Microscope photograph (4× objective) of a membrane that a urine sample was filtered through. Field of view: about 1.5 mm wide and 1.1 mm high.
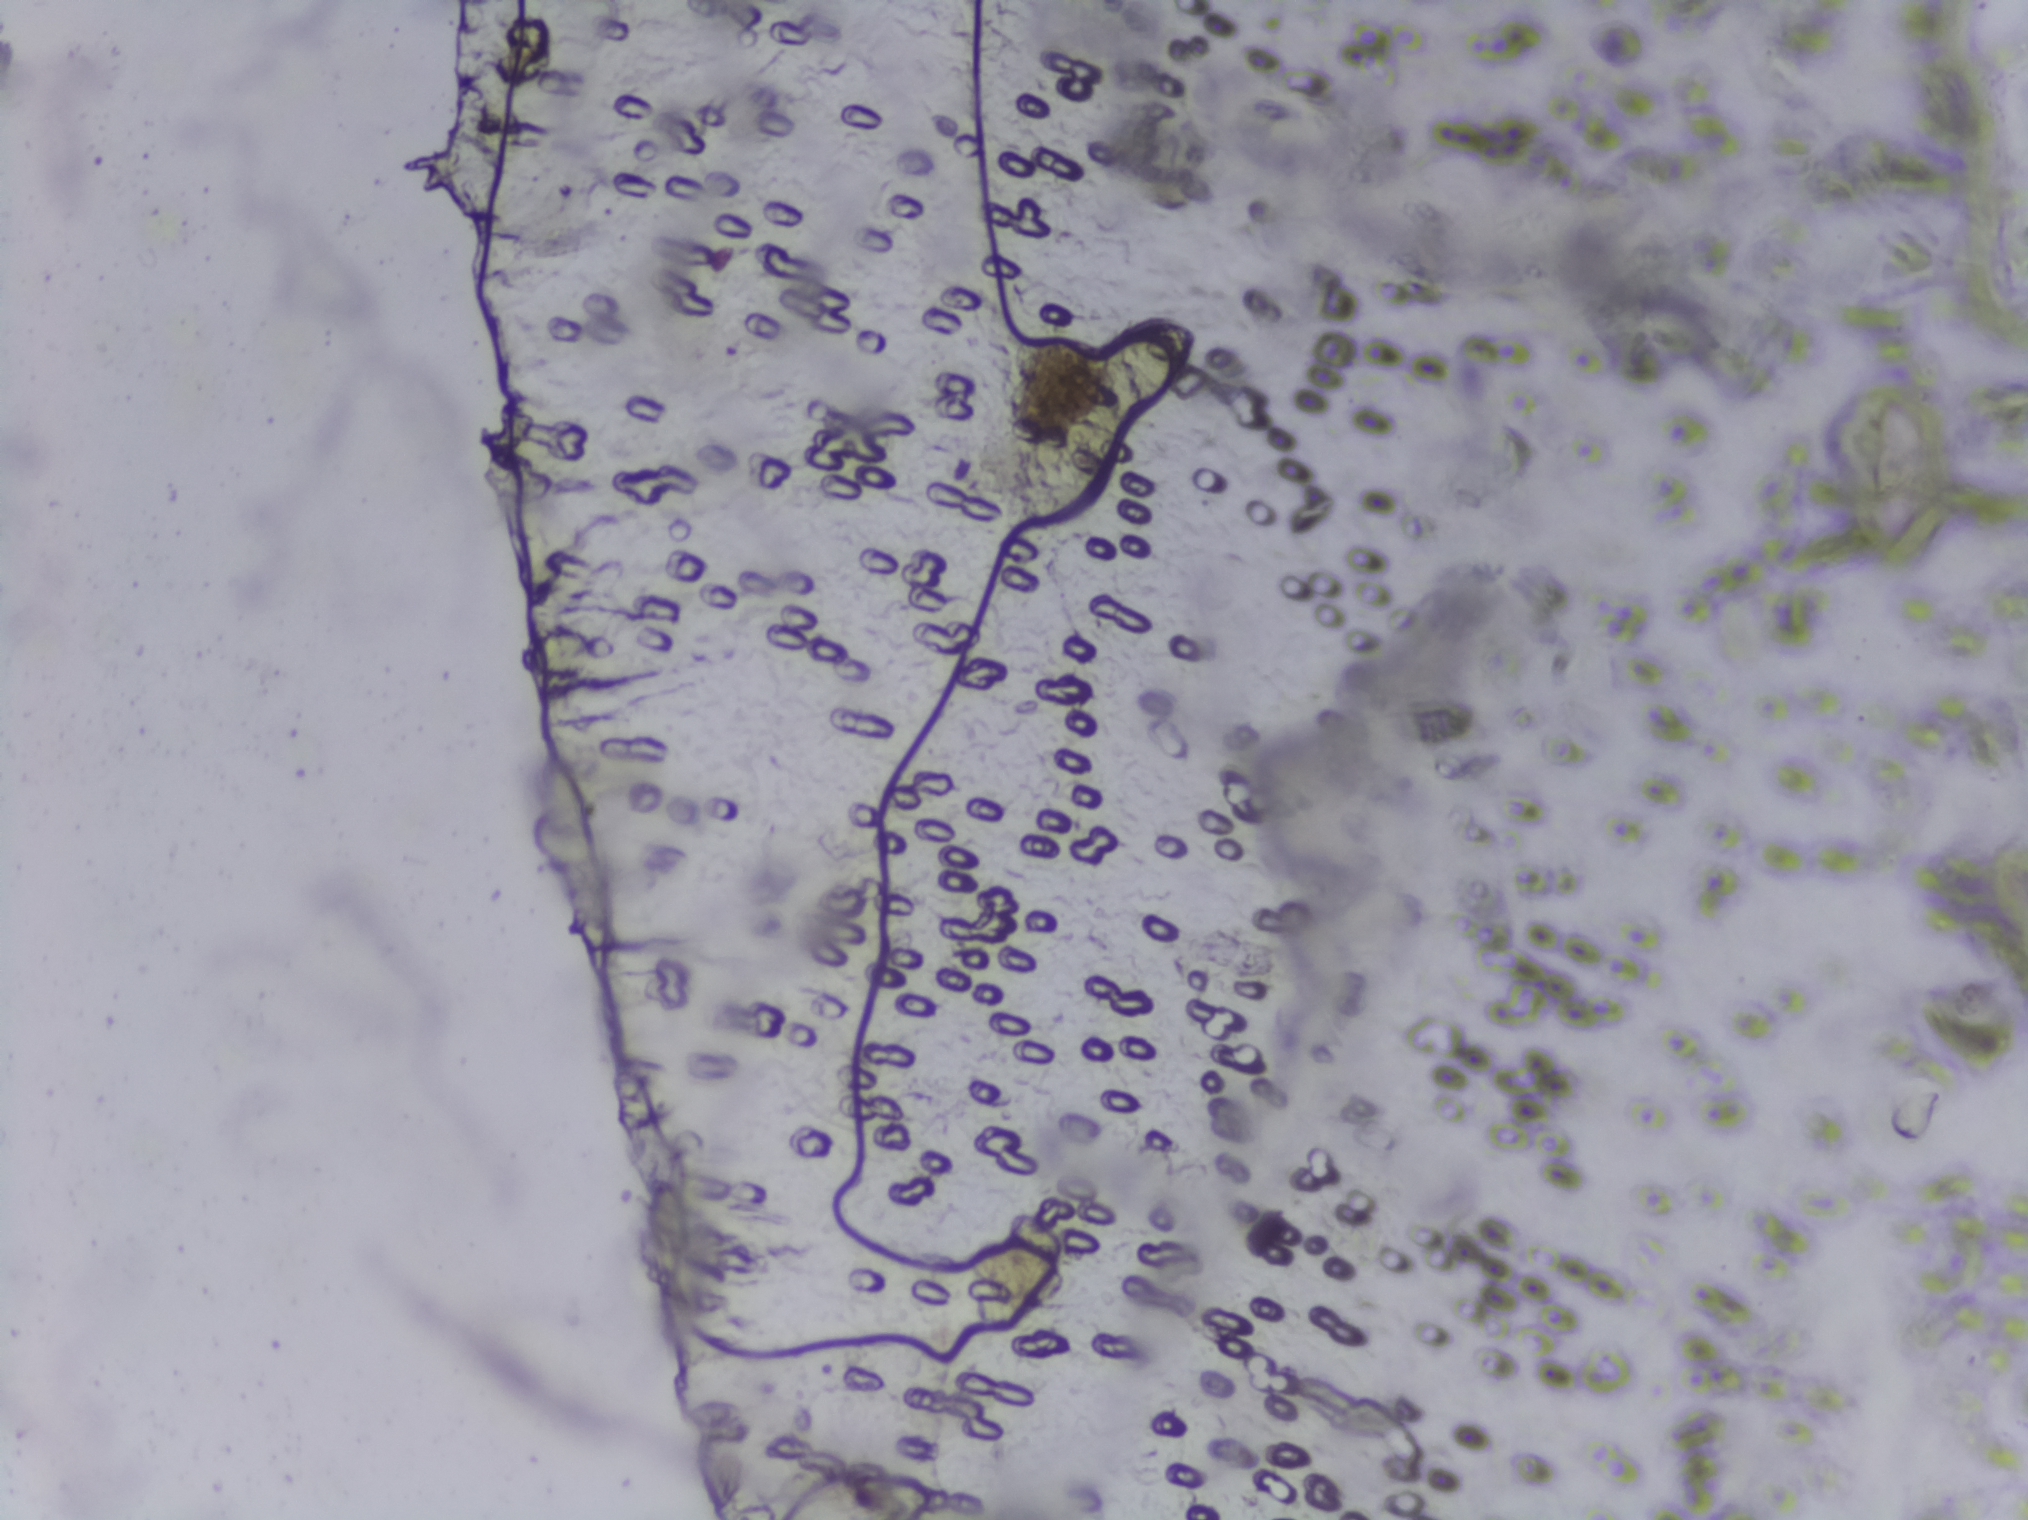
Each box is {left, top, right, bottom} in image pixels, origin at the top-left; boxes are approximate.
The expert annotation outlines no Schistosoma egg in this image.